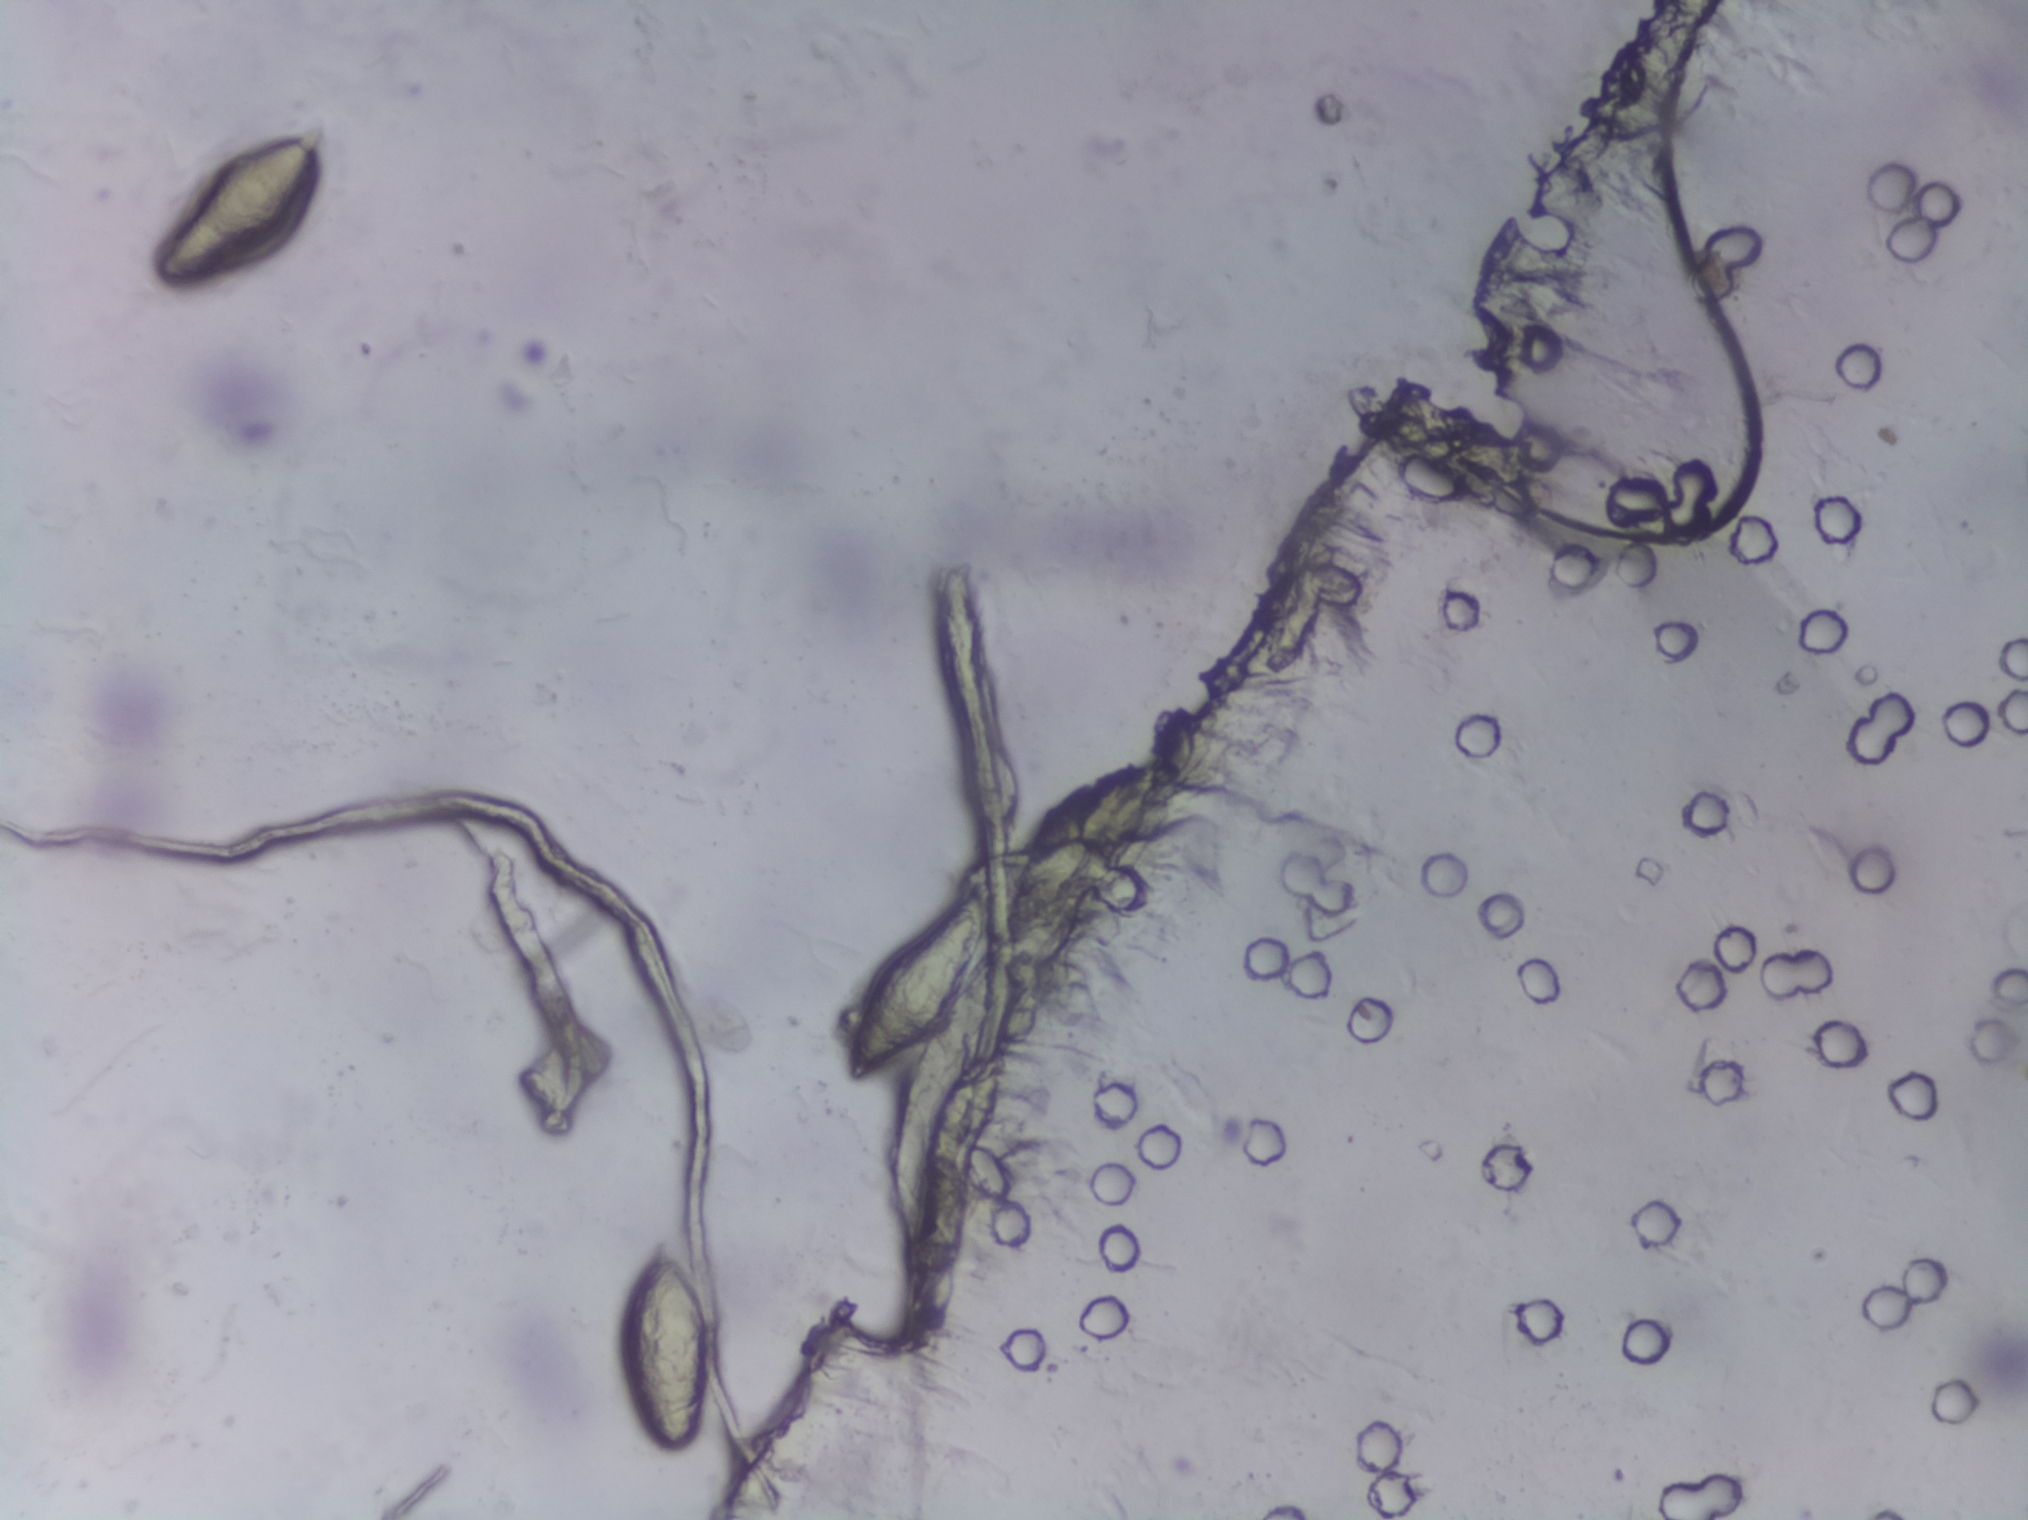
Urine filter membrane photographed through a 4× microscope objective.
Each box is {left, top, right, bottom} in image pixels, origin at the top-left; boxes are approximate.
Schistosoma eggs are outlined in the expert annotation at {143, 120, 332, 293}; {607, 1228, 714, 1469}; {847, 866, 999, 1100}. An outlined area can hold more than one egg. Any one outlined egg may, rarely, be S. mansoni rather than S. haematobium.